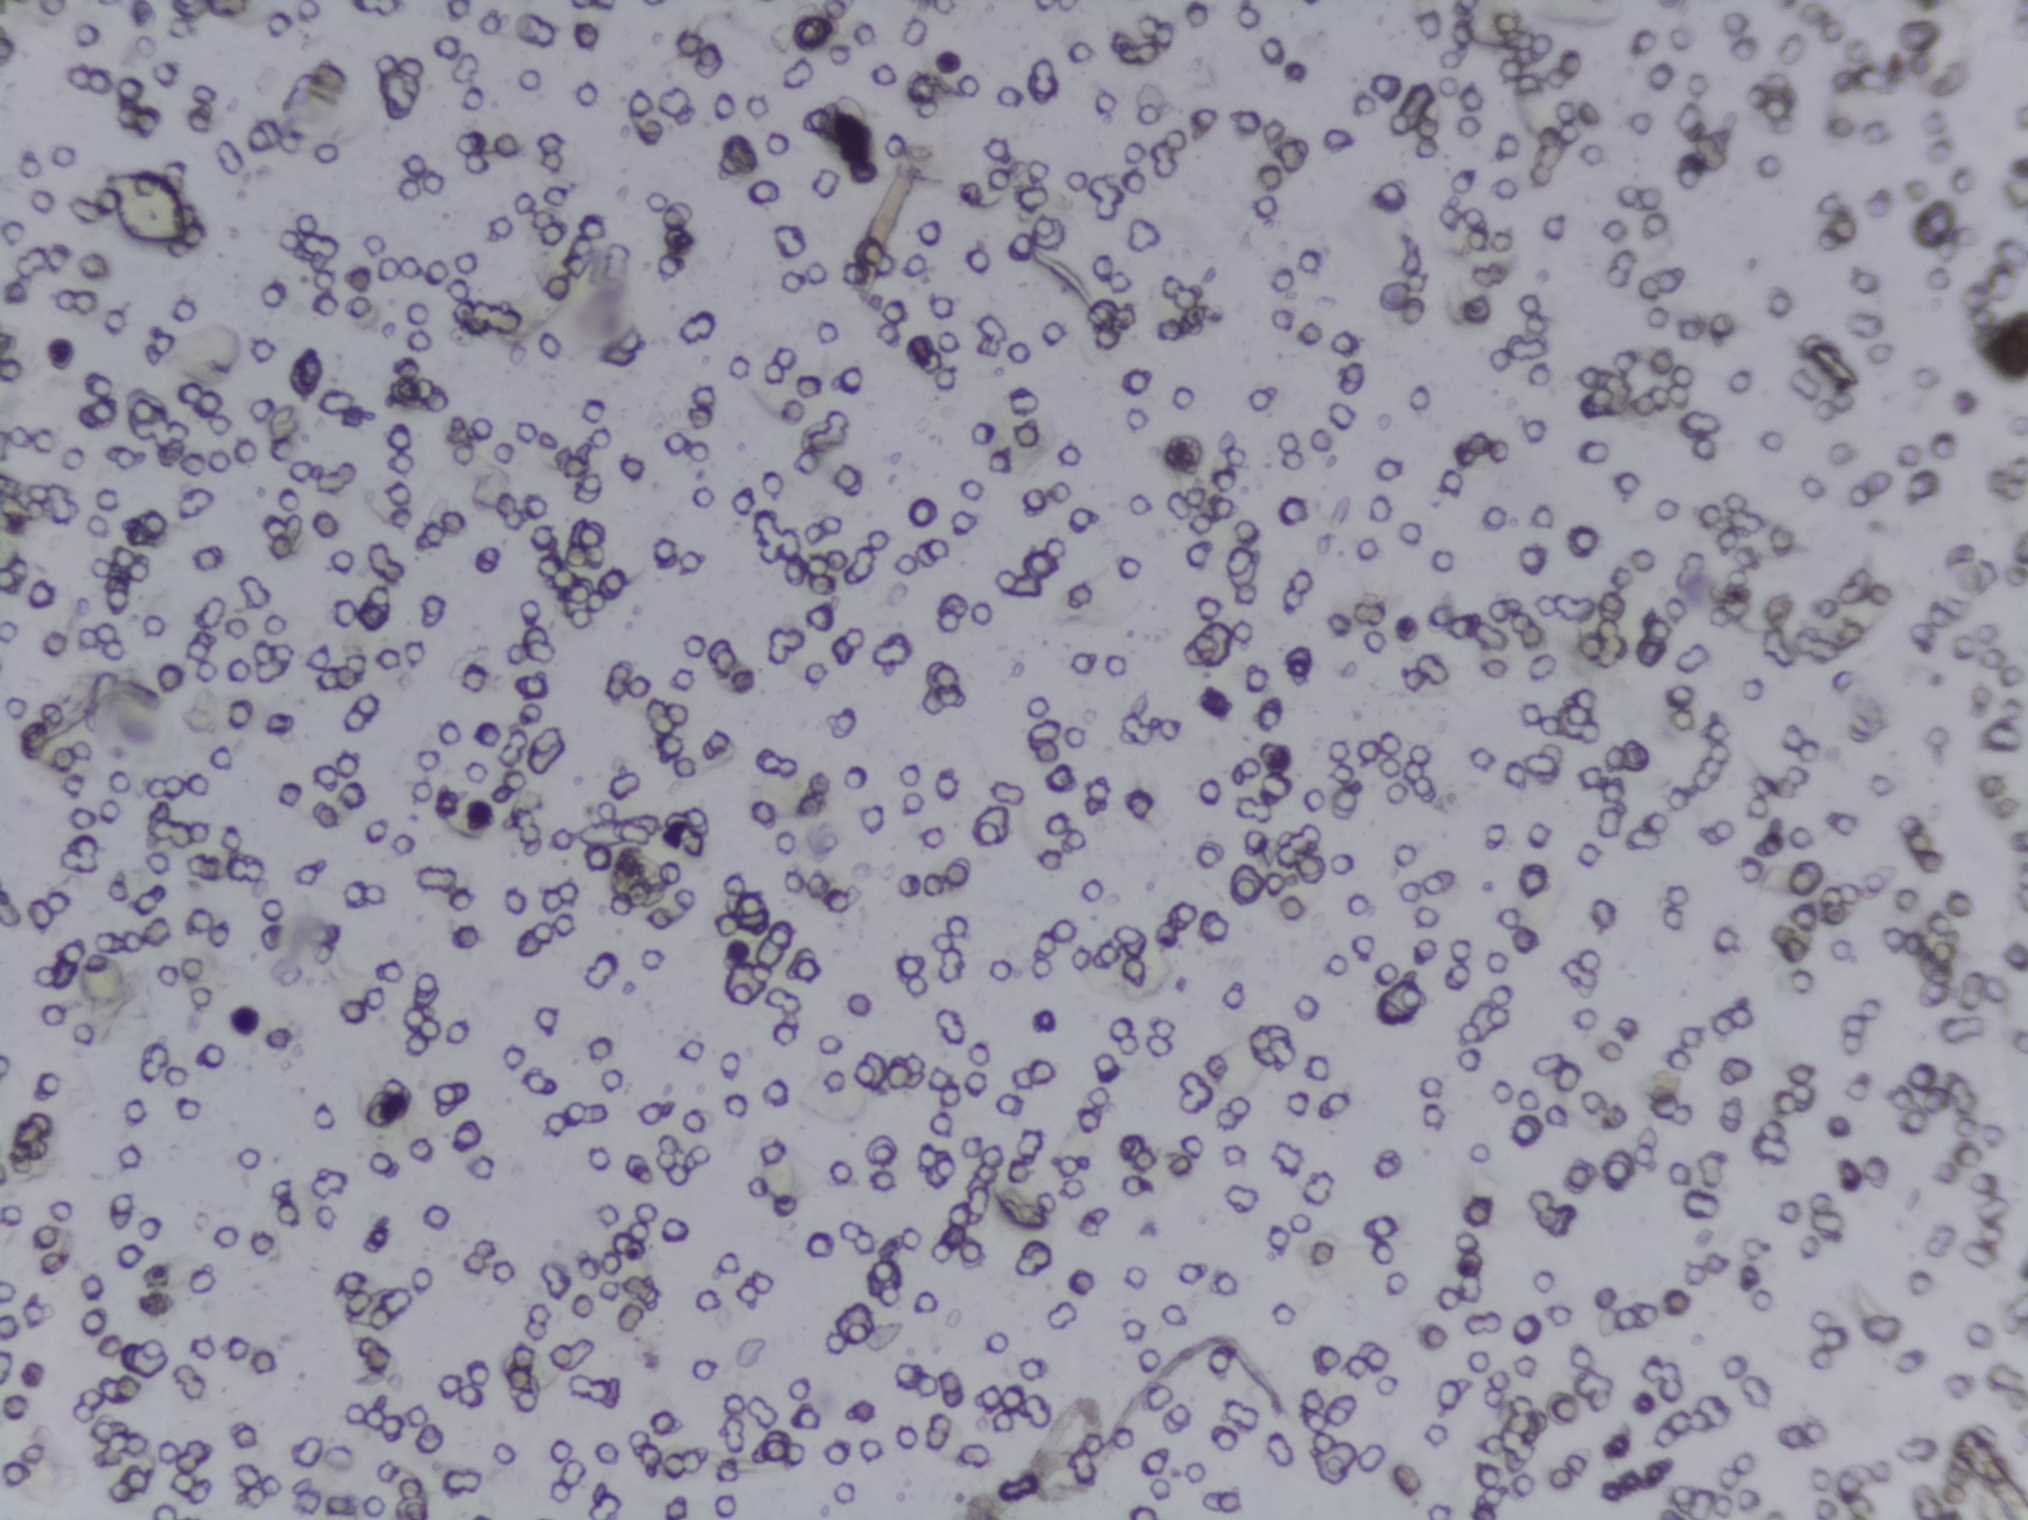
Urine filtration membrane under a 4× objective, photographed by an automated digital microscope.
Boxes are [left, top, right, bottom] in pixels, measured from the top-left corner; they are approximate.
No area of this image was outlined as a Schistosoma egg.